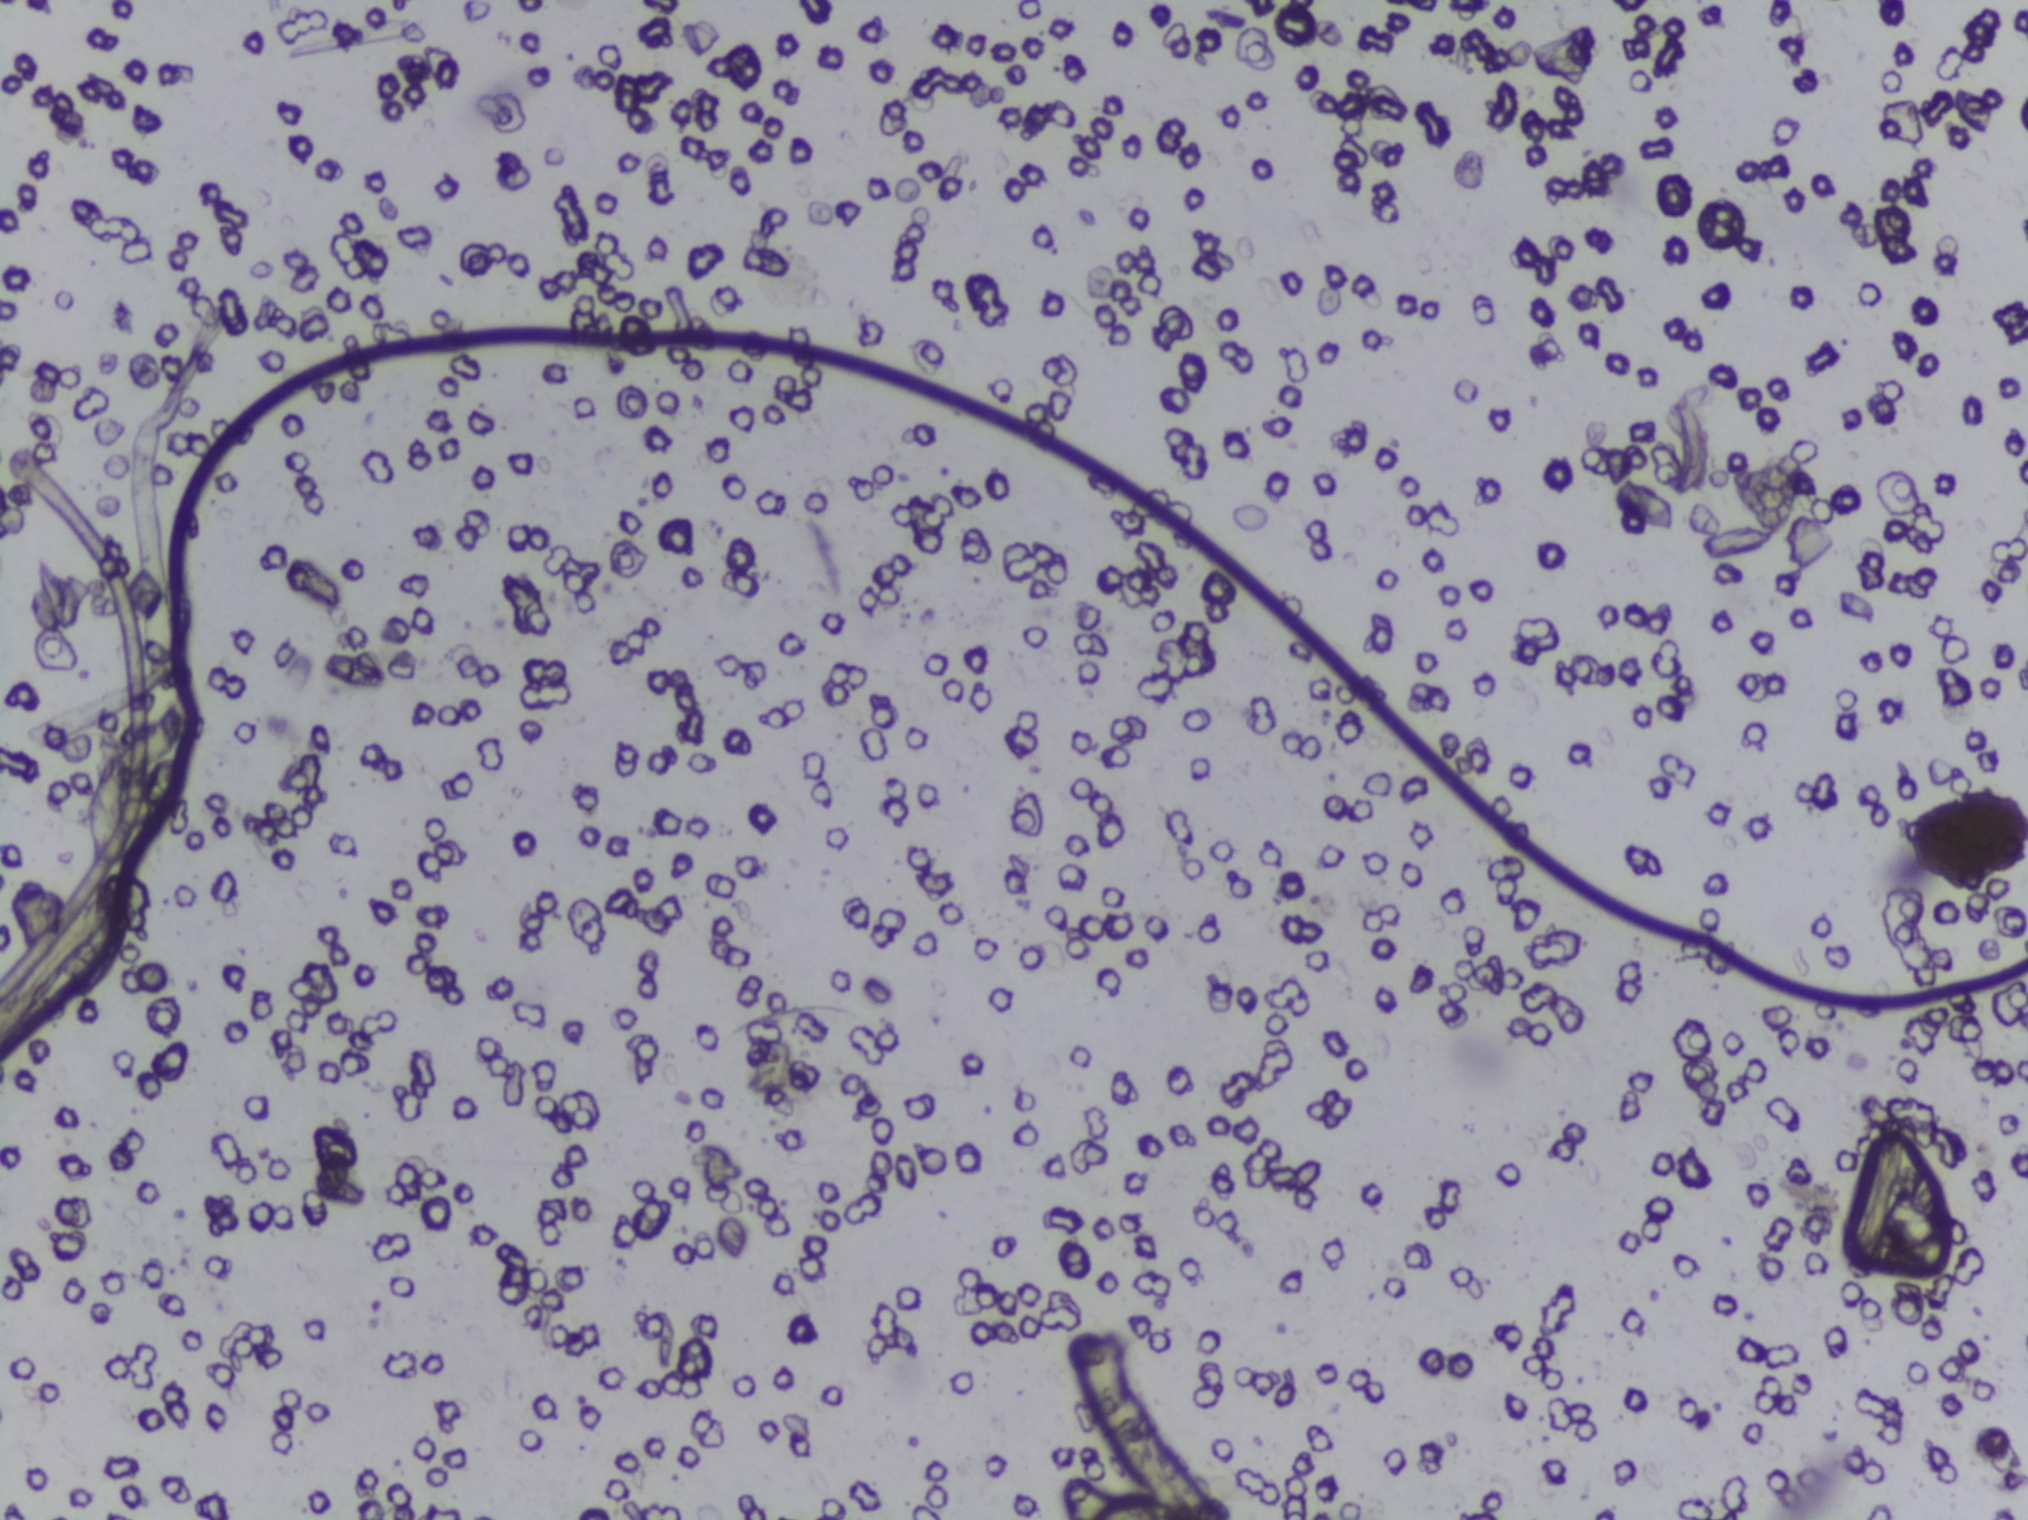
Urine filtration membrane under a 4× objective, photographed by an automated digital microscope.
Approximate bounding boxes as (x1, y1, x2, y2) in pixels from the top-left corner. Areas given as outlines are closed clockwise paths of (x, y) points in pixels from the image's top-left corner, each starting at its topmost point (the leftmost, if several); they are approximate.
The expert annotation marks no Schistosoma egg in this field of view.